Urine filter membrane photographed through a 4× microscope objective. The image covers about 1.5 × 1.1 mm of the membrane.
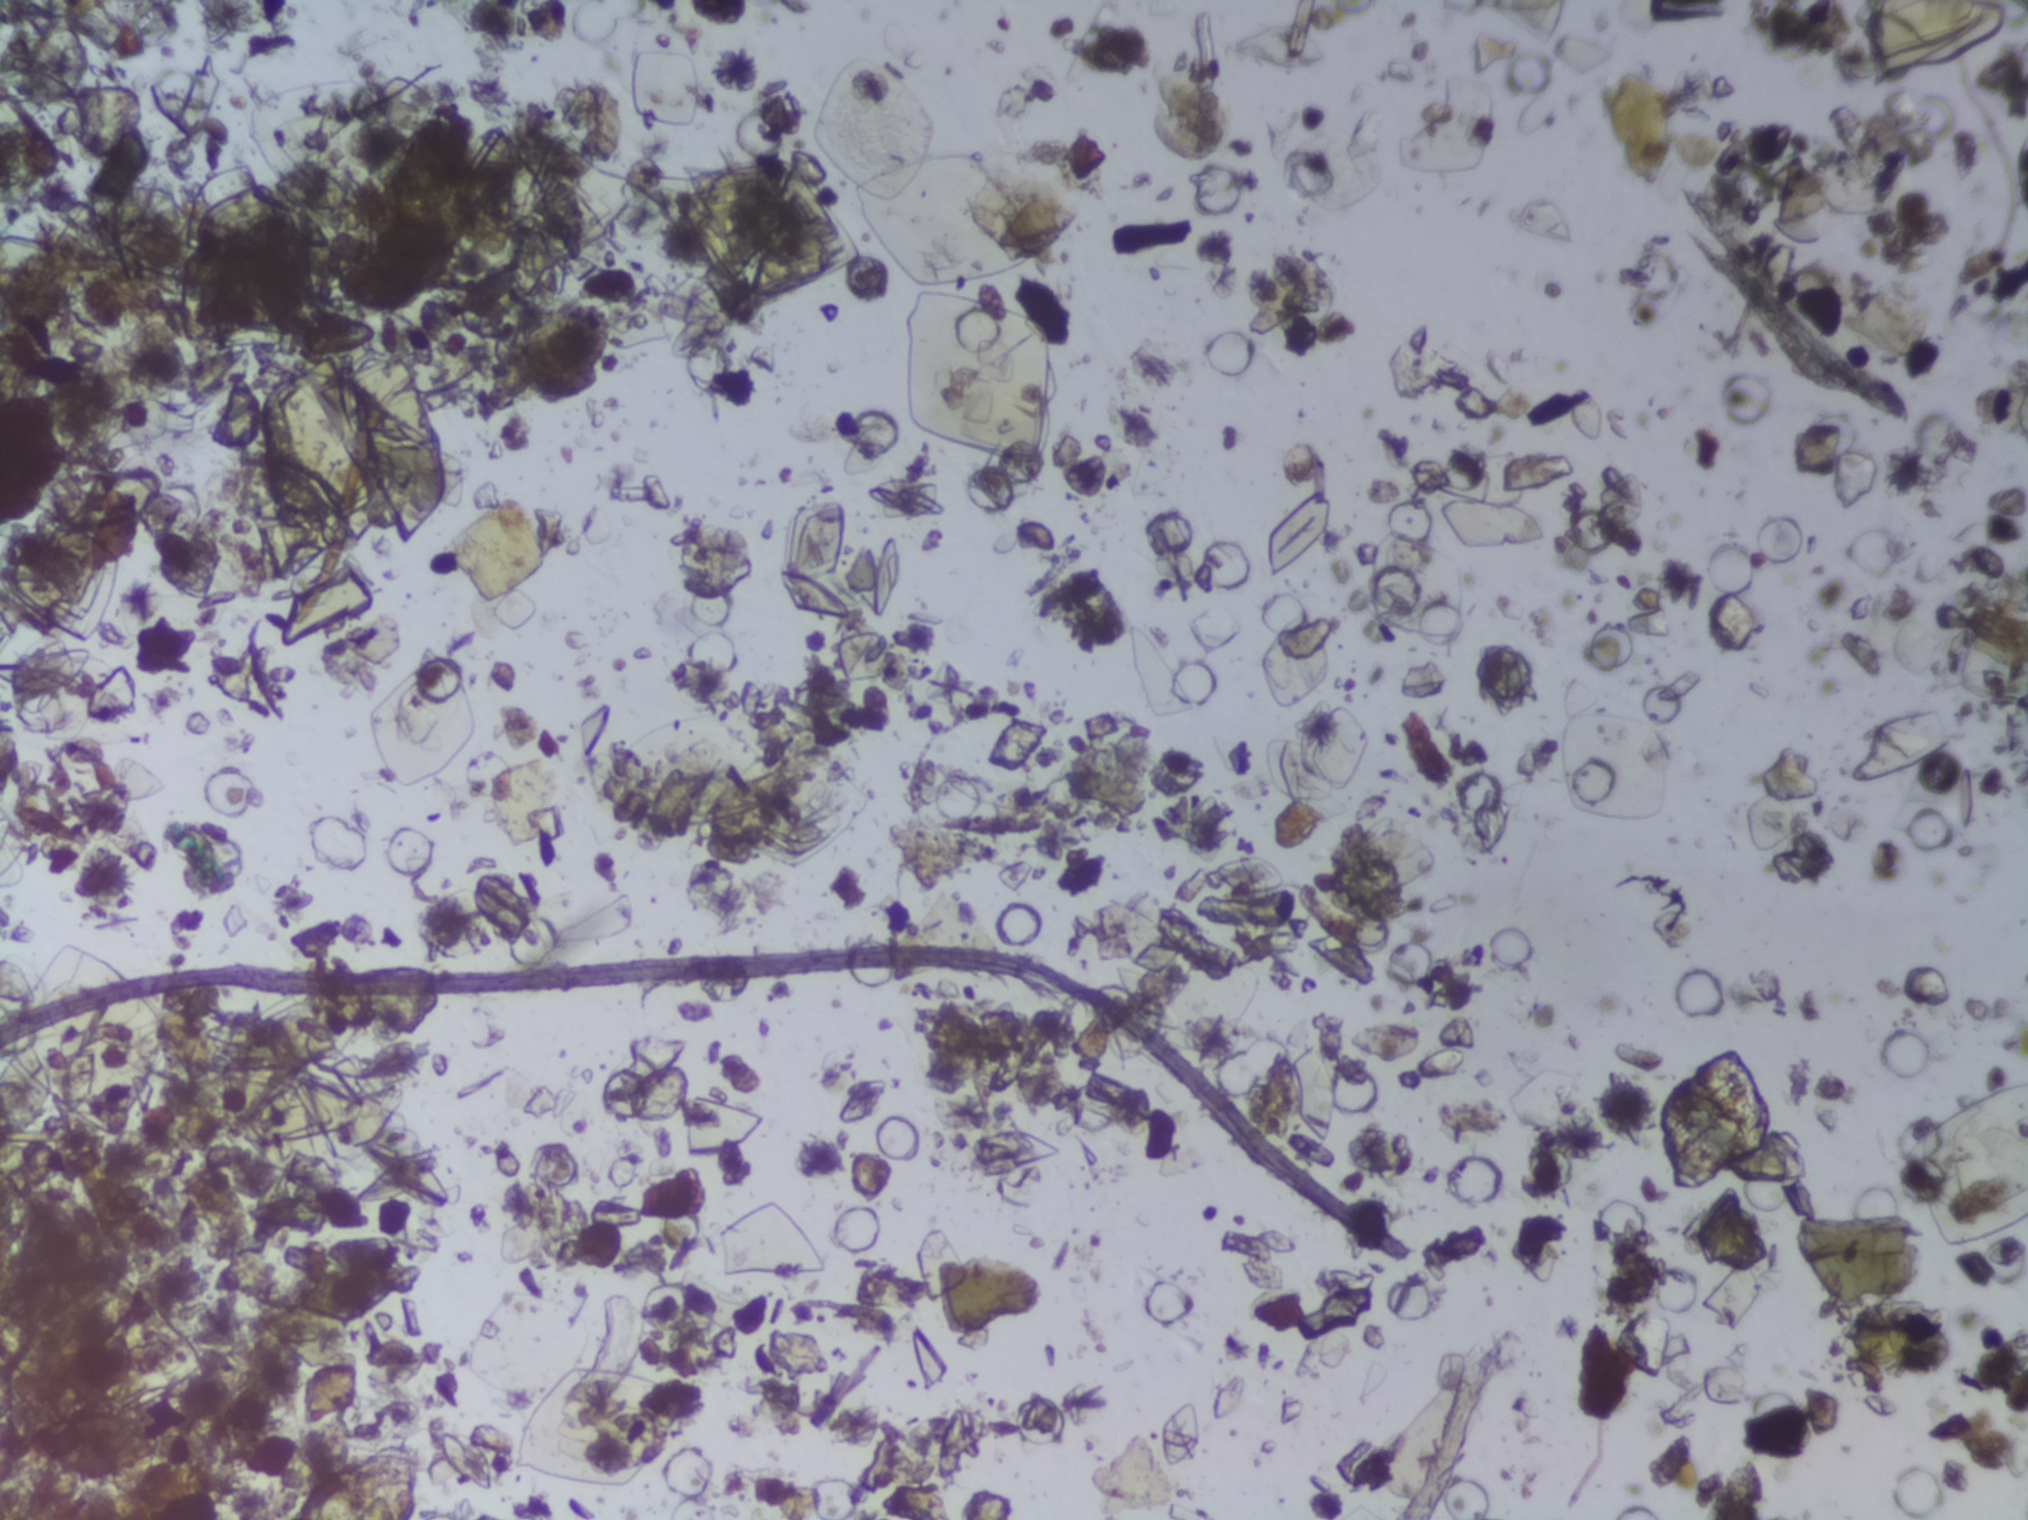
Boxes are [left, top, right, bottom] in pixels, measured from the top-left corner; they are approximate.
Schistosoma eggs: none outlined.